Urine filter membrane photographed through a 4× microscope objective.
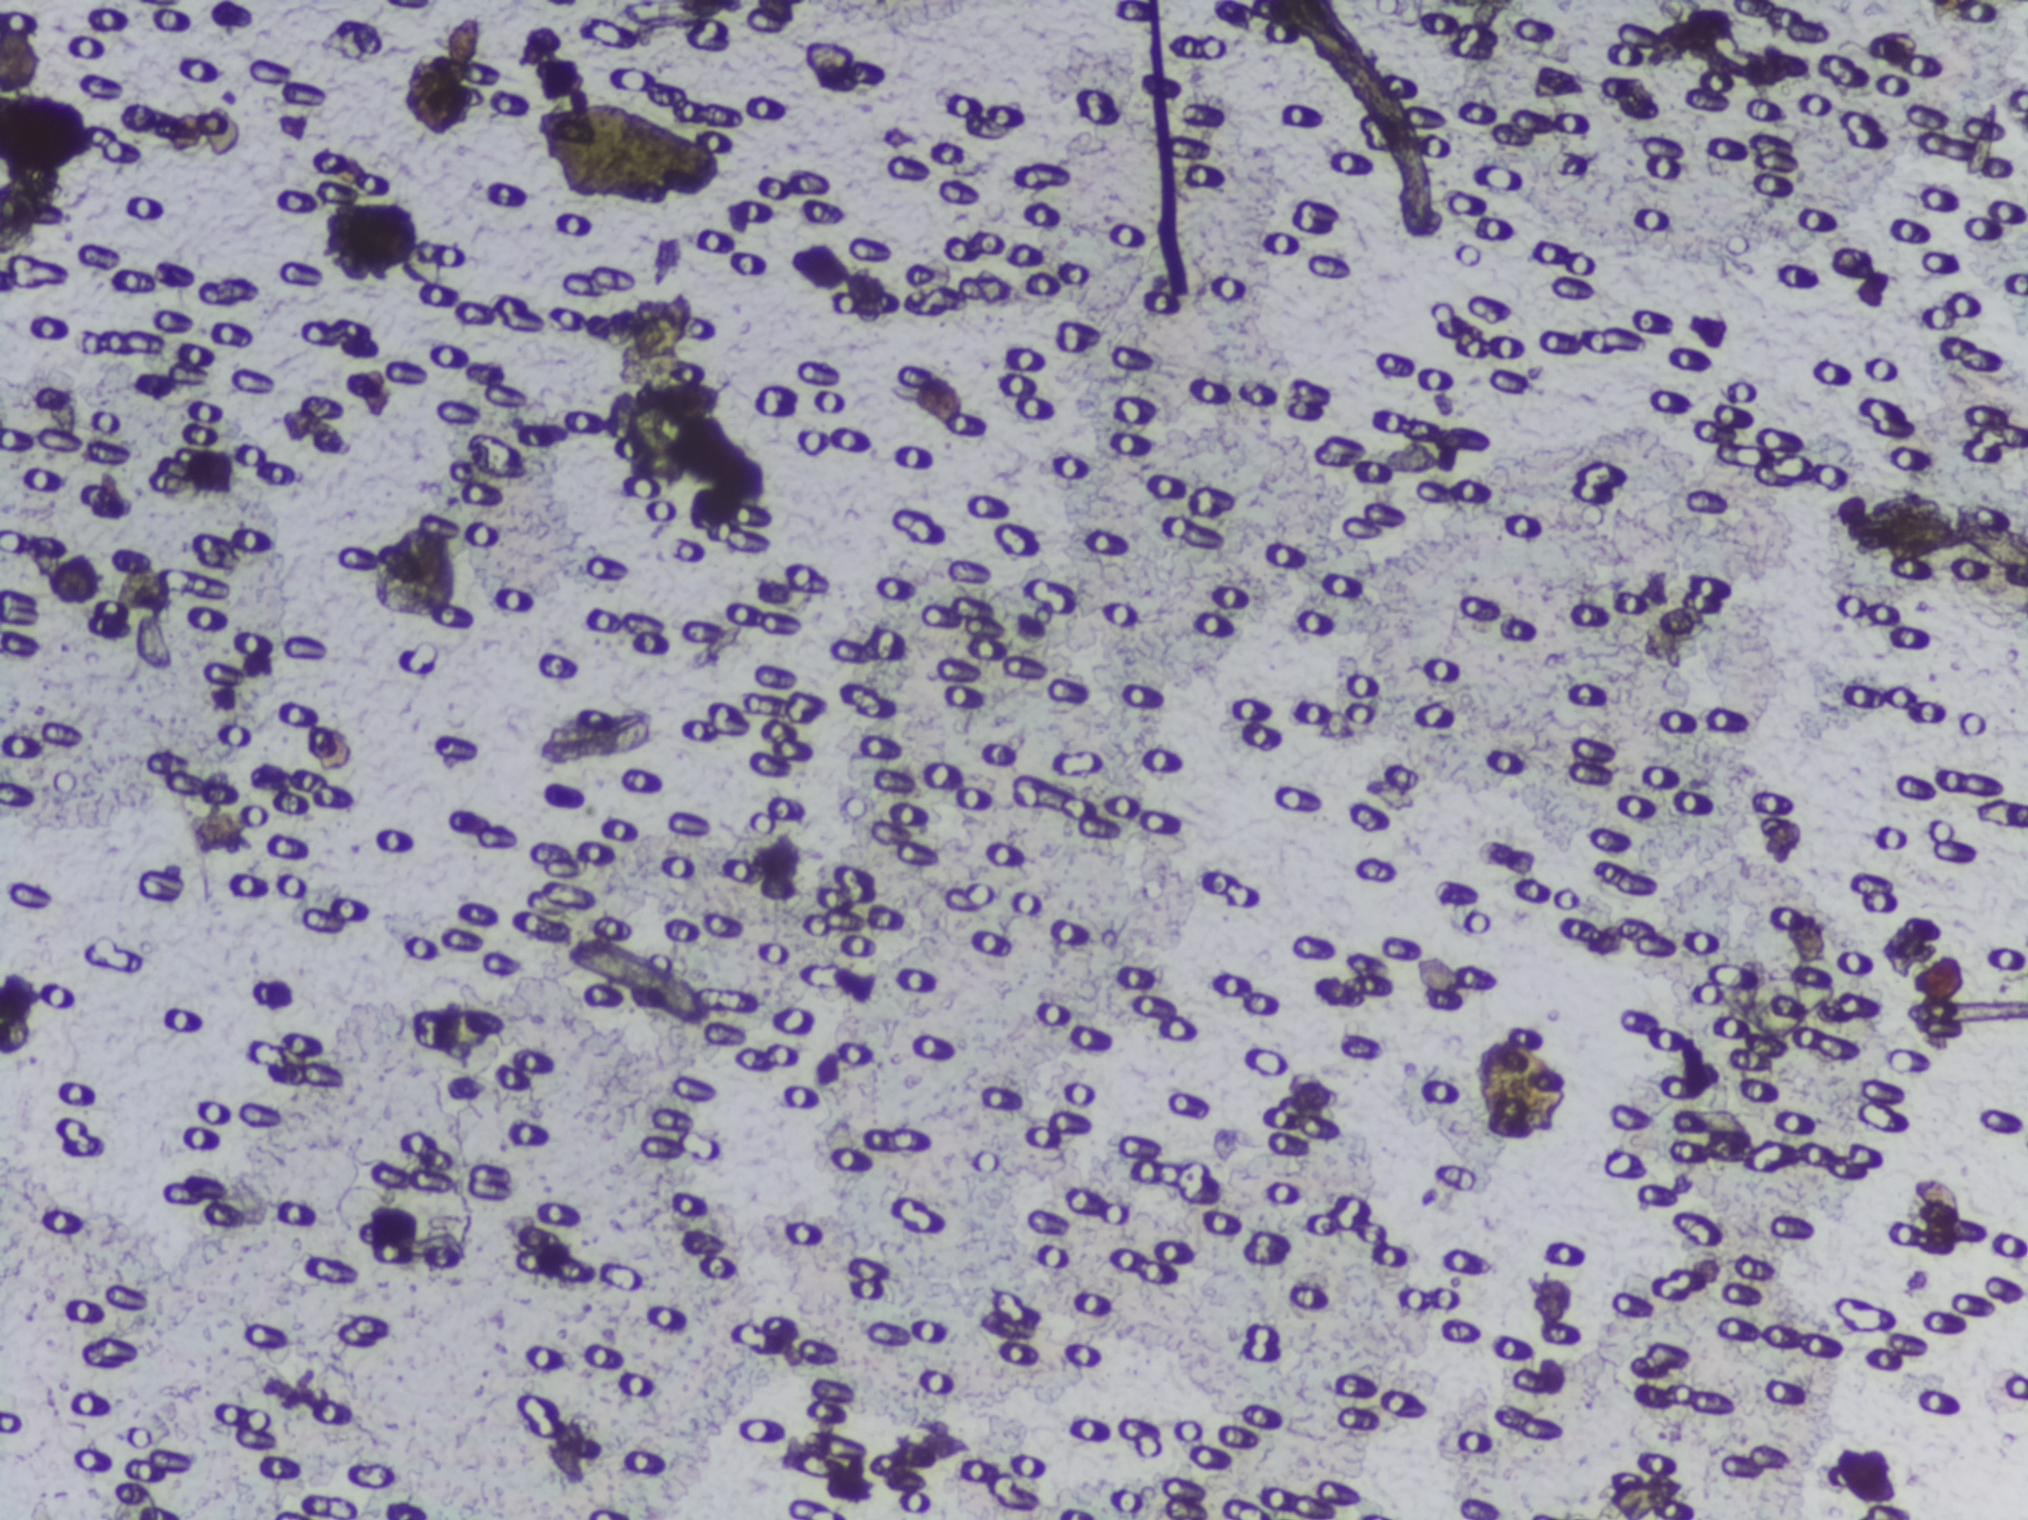
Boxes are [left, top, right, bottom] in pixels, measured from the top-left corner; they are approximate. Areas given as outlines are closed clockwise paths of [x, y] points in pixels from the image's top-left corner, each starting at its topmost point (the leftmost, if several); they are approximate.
The expert annotation marks no Schistosoma egg in this field of view.